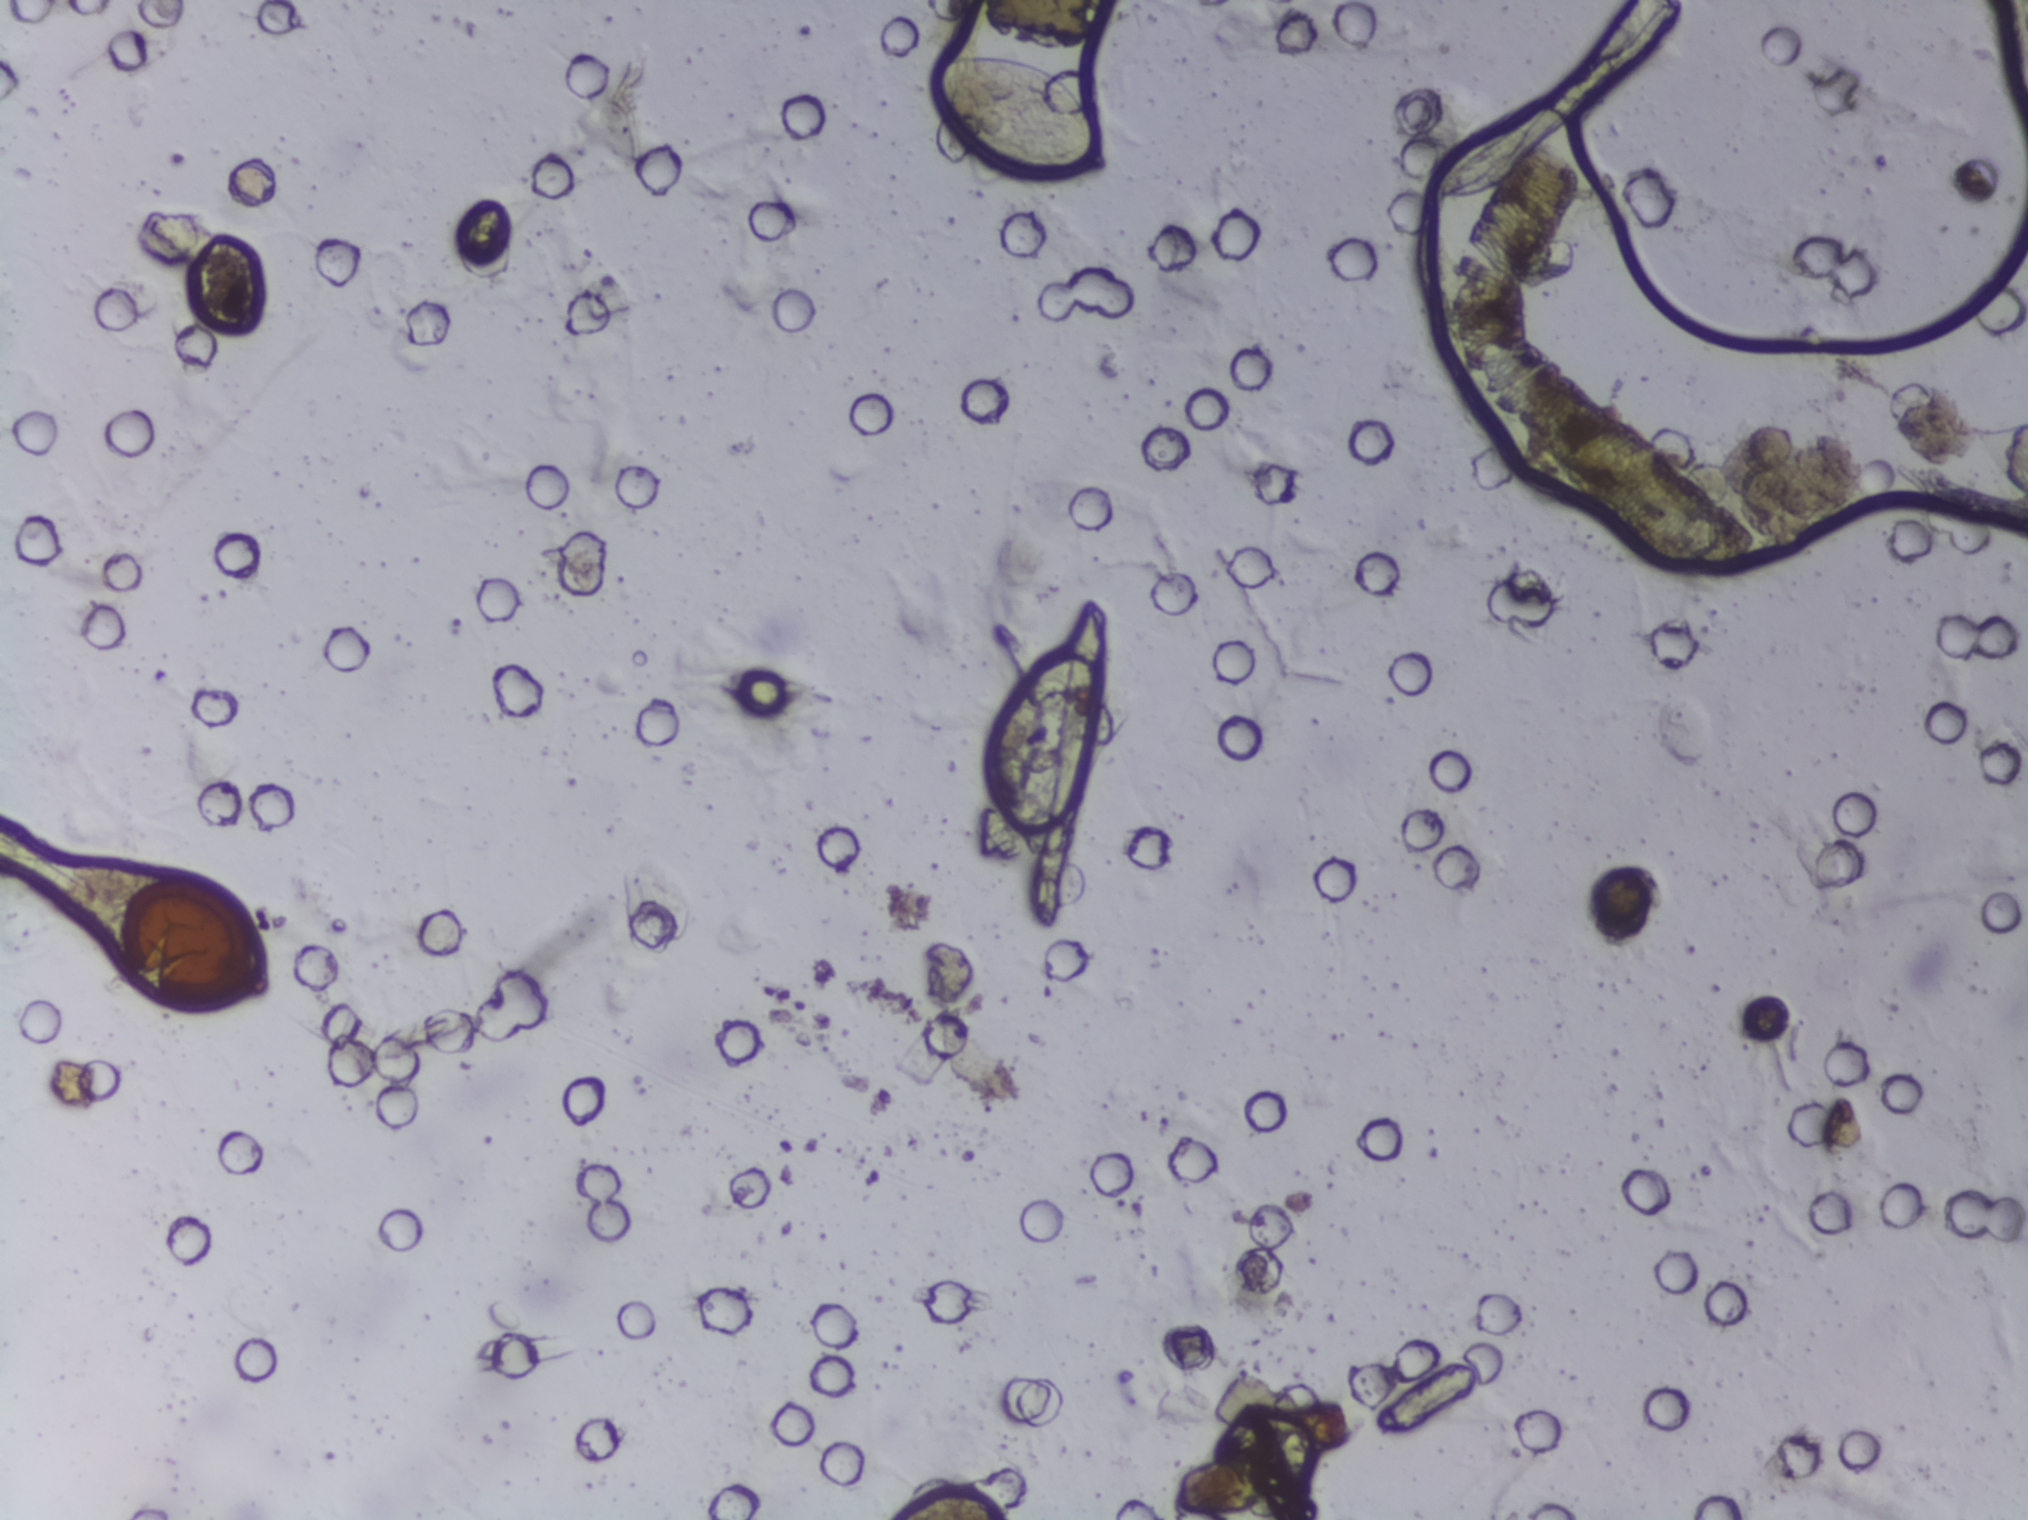
Urine filter membrane photographed through a 4× microscope objective. The image covers about 1.5 × 1.1 mm of the membrane.
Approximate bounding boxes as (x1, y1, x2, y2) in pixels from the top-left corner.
One area of this image is outlined as Schistosoma eggs: (923, 48, 1115, 190). Eggs that touch can end up inside the same outlined area.